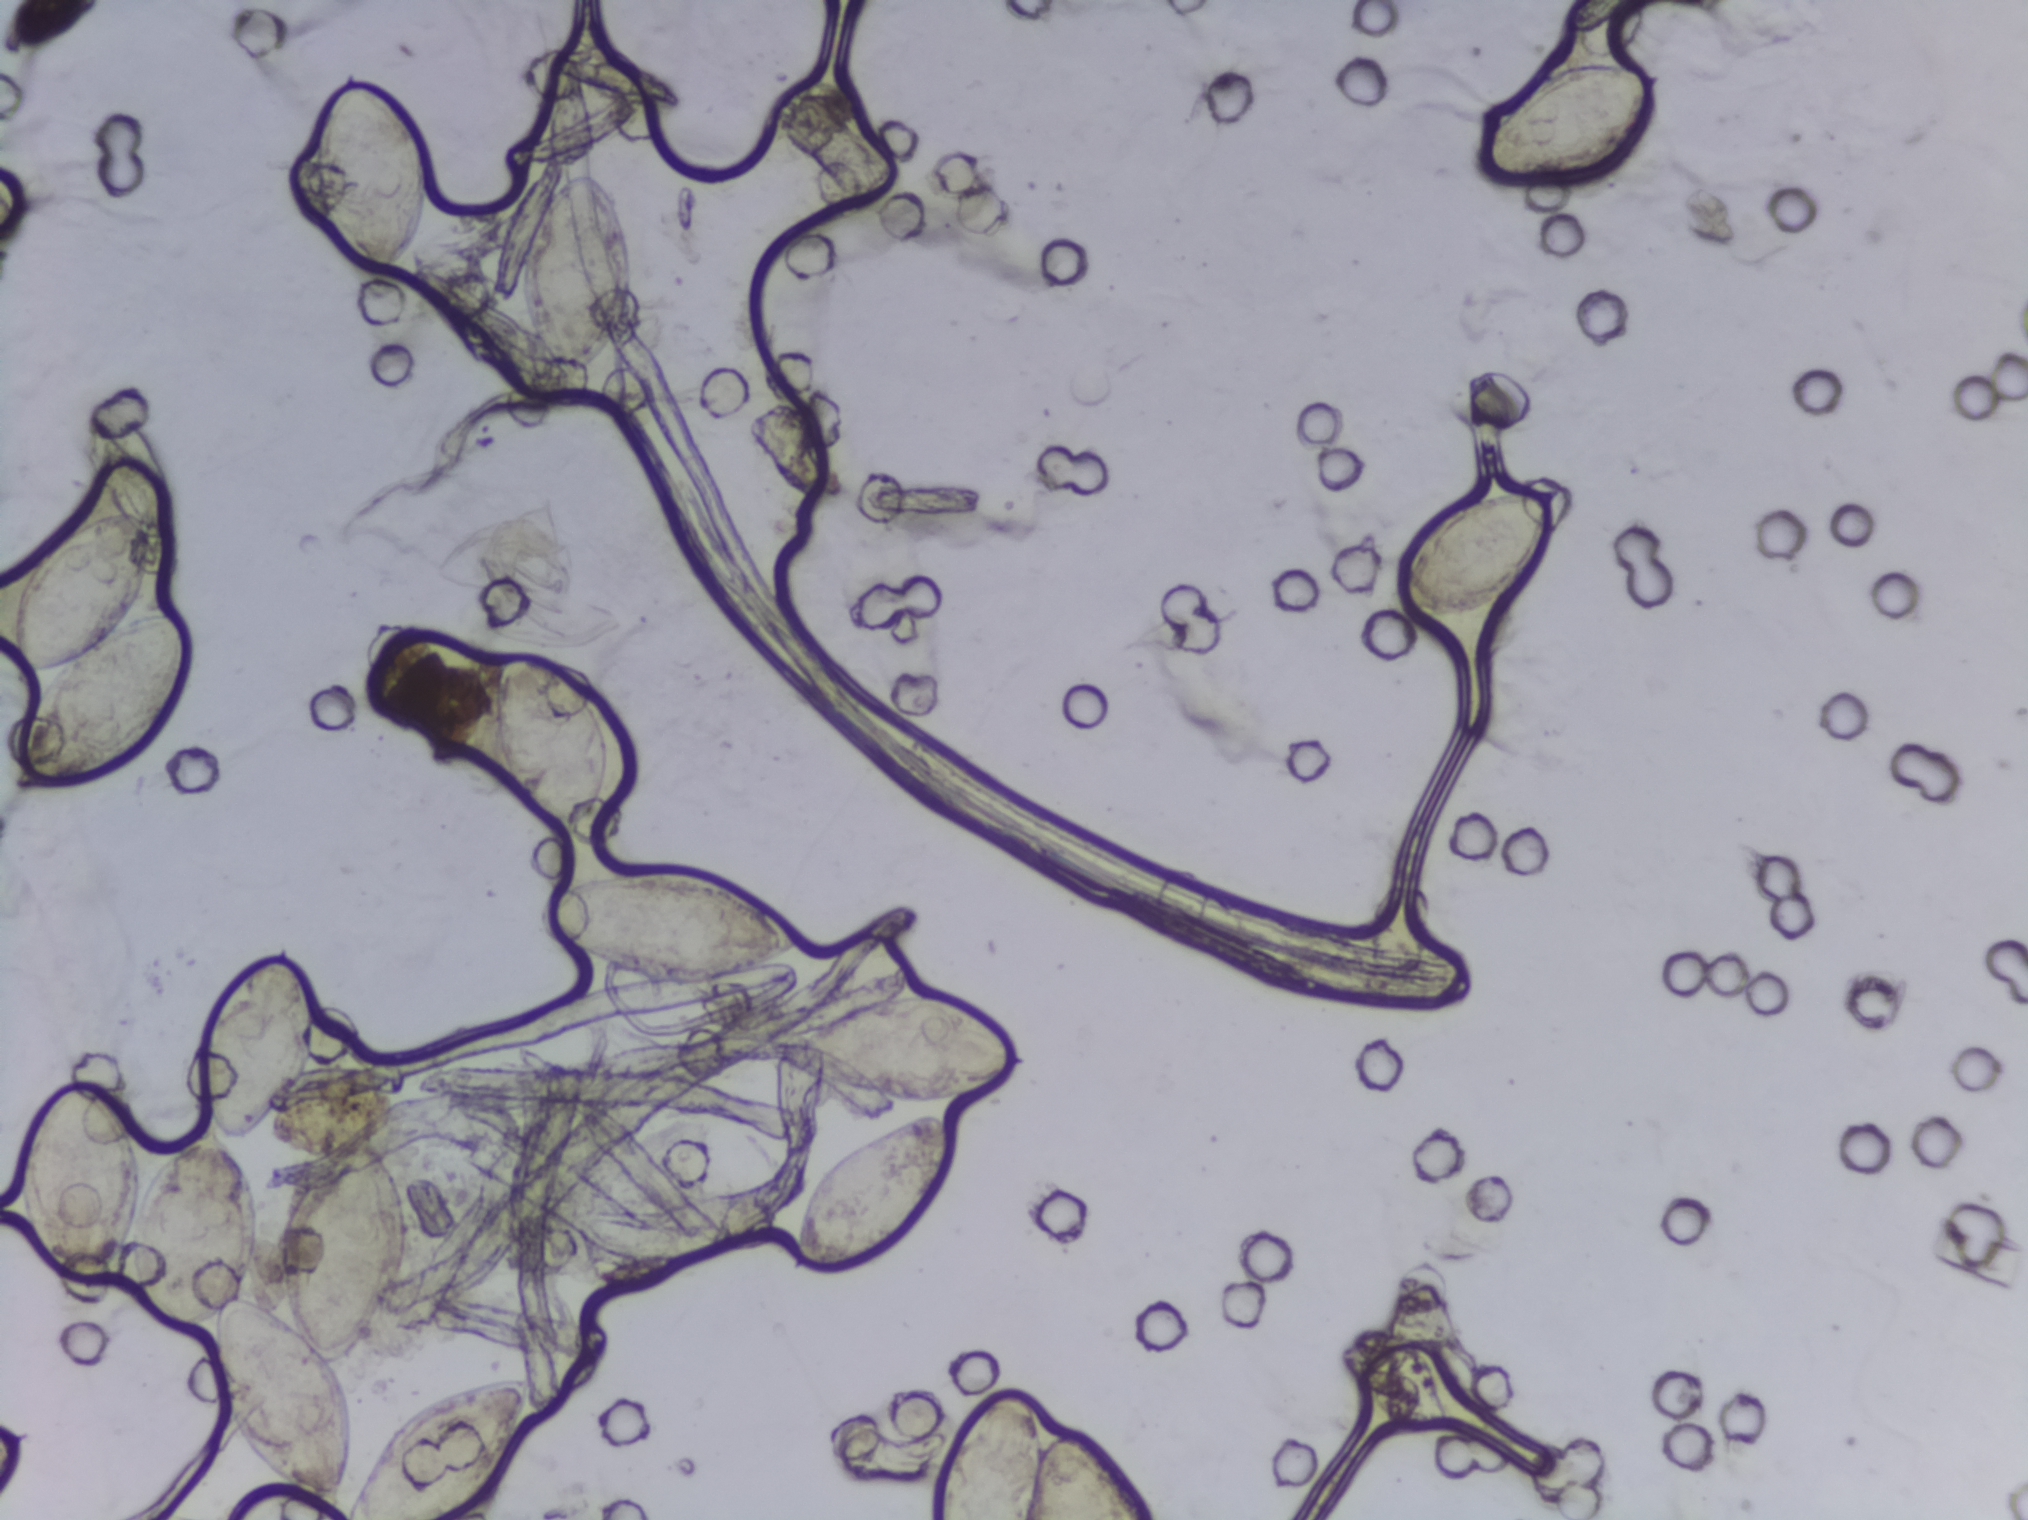
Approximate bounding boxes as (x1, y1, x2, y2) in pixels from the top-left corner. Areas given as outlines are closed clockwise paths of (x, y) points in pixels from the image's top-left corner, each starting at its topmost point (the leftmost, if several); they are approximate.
12 areas of this image are outlined as Schistosoma eggs, from left to right: box (8, 503, 197, 799); outline (280, 940), (301, 957), (314, 985), (314, 1052), (279, 1116), (257, 1138), (233, 1144), (256, 1175), (260, 1200), (260, 1244), (241, 1298), (289, 1313), (275, 1236), (290, 1182), (351, 1127), (372, 1130), (384, 1143), (407, 1211), (401, 1283), (385, 1315), (337, 1367), (353, 1430), (344, 1508), (337, 1510), (312, 1506), (263, 1476), (220, 1410), (208, 1326), (158, 1330), (136, 1297), (126, 1264), (111, 1304), (82, 1305), (62, 1291), (42, 1266), (21, 1212), (14, 1168), (14, 1149), (33, 1104), (66, 1073), (98, 1068), (128, 1098), (141, 1125), (146, 1188), (169, 1155), (207, 1121), (200, 1102), (200, 1046), (210, 1002) (eggs clustered together); box (312, 70, 433, 290); box (343, 1370, 531, 1519) (reaching the bottom edge of the frame); box (489, 649, 609, 852); box (516, 168, 634, 394); box (536, 862, 804, 985); box (751, 989, 1028, 1103); box (788, 1108, 952, 1279); box (928, 1383, 1154, 1519) (reaching the bottom edge of the frame); box (1392, 482, 1565, 621); box (1480, 59, 1665, 185). Eggs that touch can end up inside the same outlined area.
One field of view of a urine filter membrane, 4× objective, 2028 × 1520 pixels.